Photomicrograph of a urine filtration membrane, 4× objective. The field of view is about 1.5 mm × 1.1 mm.
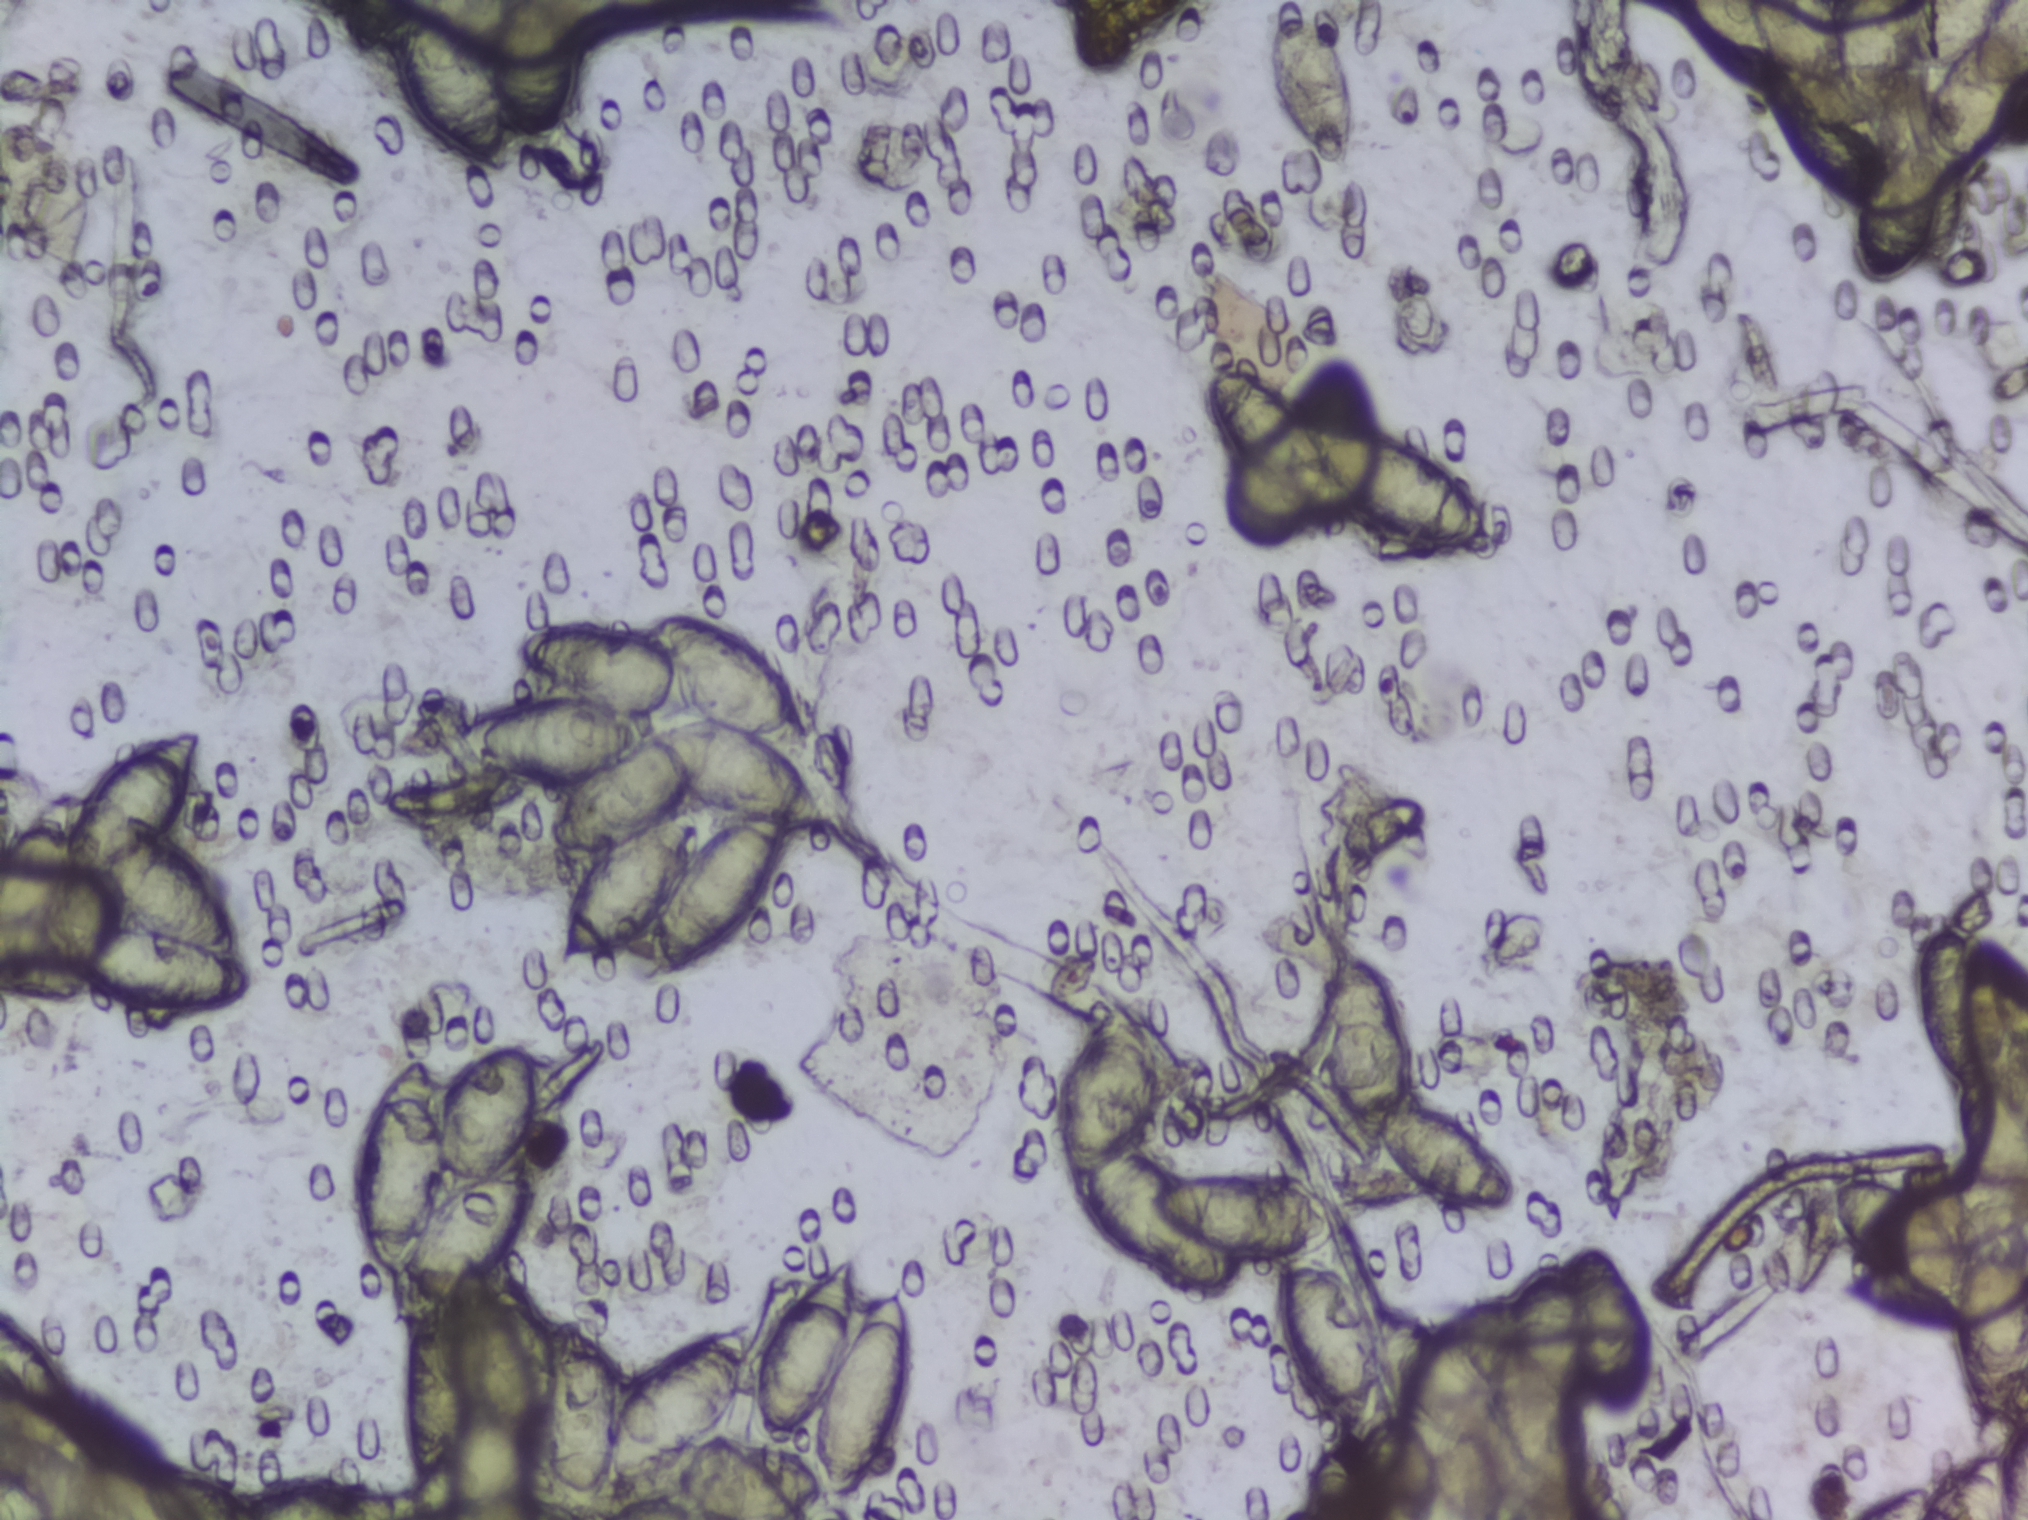
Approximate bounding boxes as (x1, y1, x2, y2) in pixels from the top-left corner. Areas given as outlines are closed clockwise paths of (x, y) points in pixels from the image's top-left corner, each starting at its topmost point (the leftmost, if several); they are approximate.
Findings: 15 areas outlined as Schistosoma eggs. Locations: box (0, 729, 248, 1010) (a cluster of eggs; reaching the left edge of the frame); box (0, 1309, 67, 1414) (reaching the left edge of the frame); box (144, 1462, 414, 1519) (reaching the bottom edge of the frame); outline (518, 1040), (533, 1062), (535, 1113), (519, 1150), (525, 1158), (520, 1222), (497, 1261), (537, 1295), (550, 1338), (562, 1316), (574, 1312), (585, 1318), (610, 1358), (618, 1403), (676, 1349), (743, 1324), (742, 1384), (718, 1429), (701, 1445), (769, 1446), (756, 1424), (755, 1392), (767, 1323), (810, 1279), (848, 1257), (855, 1276), (854, 1315), (891, 1278), (905, 1275), (910, 1397), (898, 1440), (876, 1481), (859, 1493), (822, 1495), (801, 1516), (724, 1515), (673, 1492), (660, 1468), (633, 1477), (611, 1475), (589, 1493), (564, 1493), (548, 1471), (542, 1443), (528, 1463), (528, 1519), (452, 1519), (435, 1473), (415, 1474), (402, 1442), (415, 1325), (397, 1327), (386, 1277), (352, 1200), (361, 1135), (384, 1087), (411, 1060), (429, 1058), (440, 1098), (448, 1080), (479, 1051) (a cluster of eggs; reaching the bottom edge of the frame); box (385, 0, 573, 172) (reaching the top edge of the frame); outline (688, 612), (720, 619), (767, 650), (802, 693), (812, 724), (808, 747), (788, 754), (761, 748), (806, 786), (823, 824), (812, 834), (781, 836), (756, 908), (709, 958), (659, 974), (650, 963), (652, 936), (616, 955), (561, 966), (559, 929), (579, 871), (589, 861), (558, 855), (556, 824), (571, 792), (496, 775), (449, 747), (447, 732), (472, 713), (565, 695), (524, 662), (518, 653), (523, 639), (569, 626), (624, 625), (646, 632), (657, 616), (697, 615) (a cluster of eggs); outline (1116, 995), (1139, 1002), (1157, 1056), (1157, 1109), (1136, 1152), (1189, 1173), (1283, 1172), (1349, 1206), (1350, 1239), (1321, 1259), (1358, 1291), (1371, 1322), (1377, 1418), (1370, 1436), (1357, 1439), (1329, 1421), (1294, 1372), (1278, 1265), (1235, 1260), (1234, 1289), (1220, 1302), (1202, 1302), (1119, 1260), (1081, 1220), (1056, 1149), (1058, 1079), (1099, 1005) (a cluster of eggs); box (1205, 366, 1498, 554); box (1262, 9, 1353, 169); outline (1331, 951), (1371, 965), (1399, 1001), (1403, 1101), (1460, 1123), (1507, 1163), (1517, 1204), (1497, 1222), (1478, 1224), (1443, 1211), (1399, 1171), (1383, 1145), (1369, 1158), (1346, 1130), (1316, 1054), (1321, 978); box (1378, 1247, 1654, 1482); box (1671, 0, 1919, 114) (reaching the top edge of the frame); outline (1834, 1171), (1915, 1196), (1953, 1231), (1971, 1261), (2009, 1247), (2021, 1250), (2027, 1261), (2027, 1370), (2014, 1400), (1989, 1430), (1971, 1432), (1955, 1381), (1957, 1288), (1911, 1305), (1838, 1292), (1863, 1269), (1834, 1219) (reaching the right edge of the frame); box (1853, 0, 2027, 284) (reaching the top and right edges of the frame); box (1914, 902, 2027, 1229) (reaching the right edge of the frame). A single outlined area may contain several eggs.